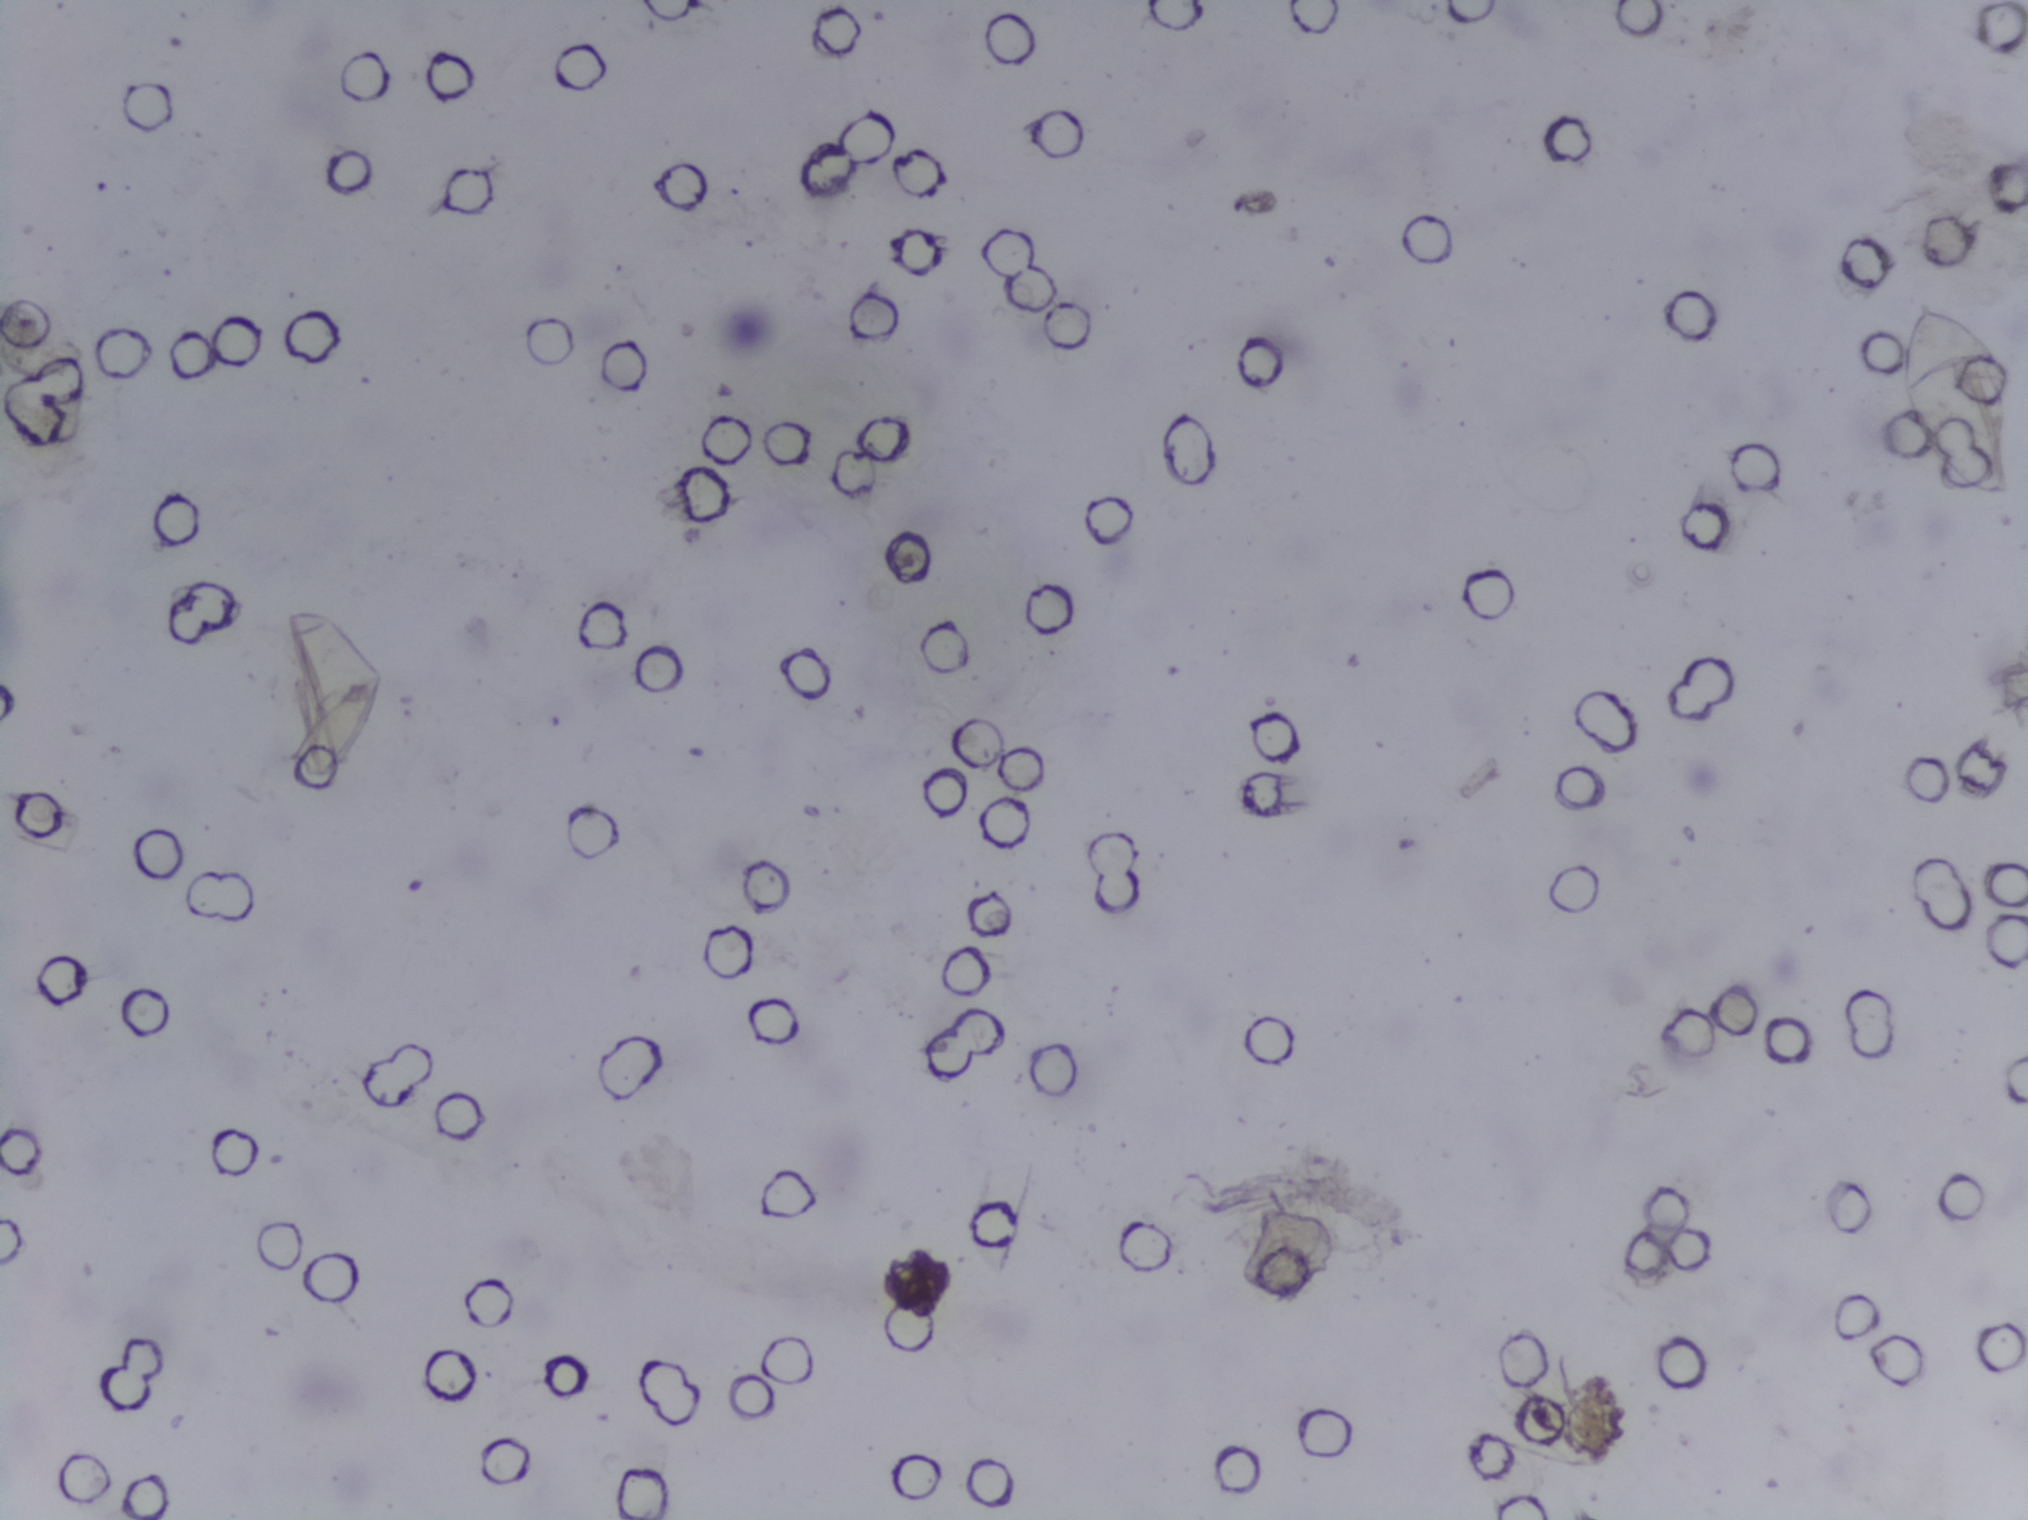
Photograph from an automated digital microscope: urine filter membrane, 4× objective.
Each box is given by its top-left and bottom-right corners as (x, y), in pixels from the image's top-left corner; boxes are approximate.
Schistosoma eggs, outlined areas: top-left (1891, 299), bottom-right (2014, 502). About 0.6% of the image's pixels are marked (the marked pixels themselves, not the box around them). An outlined area can hold more than one egg.